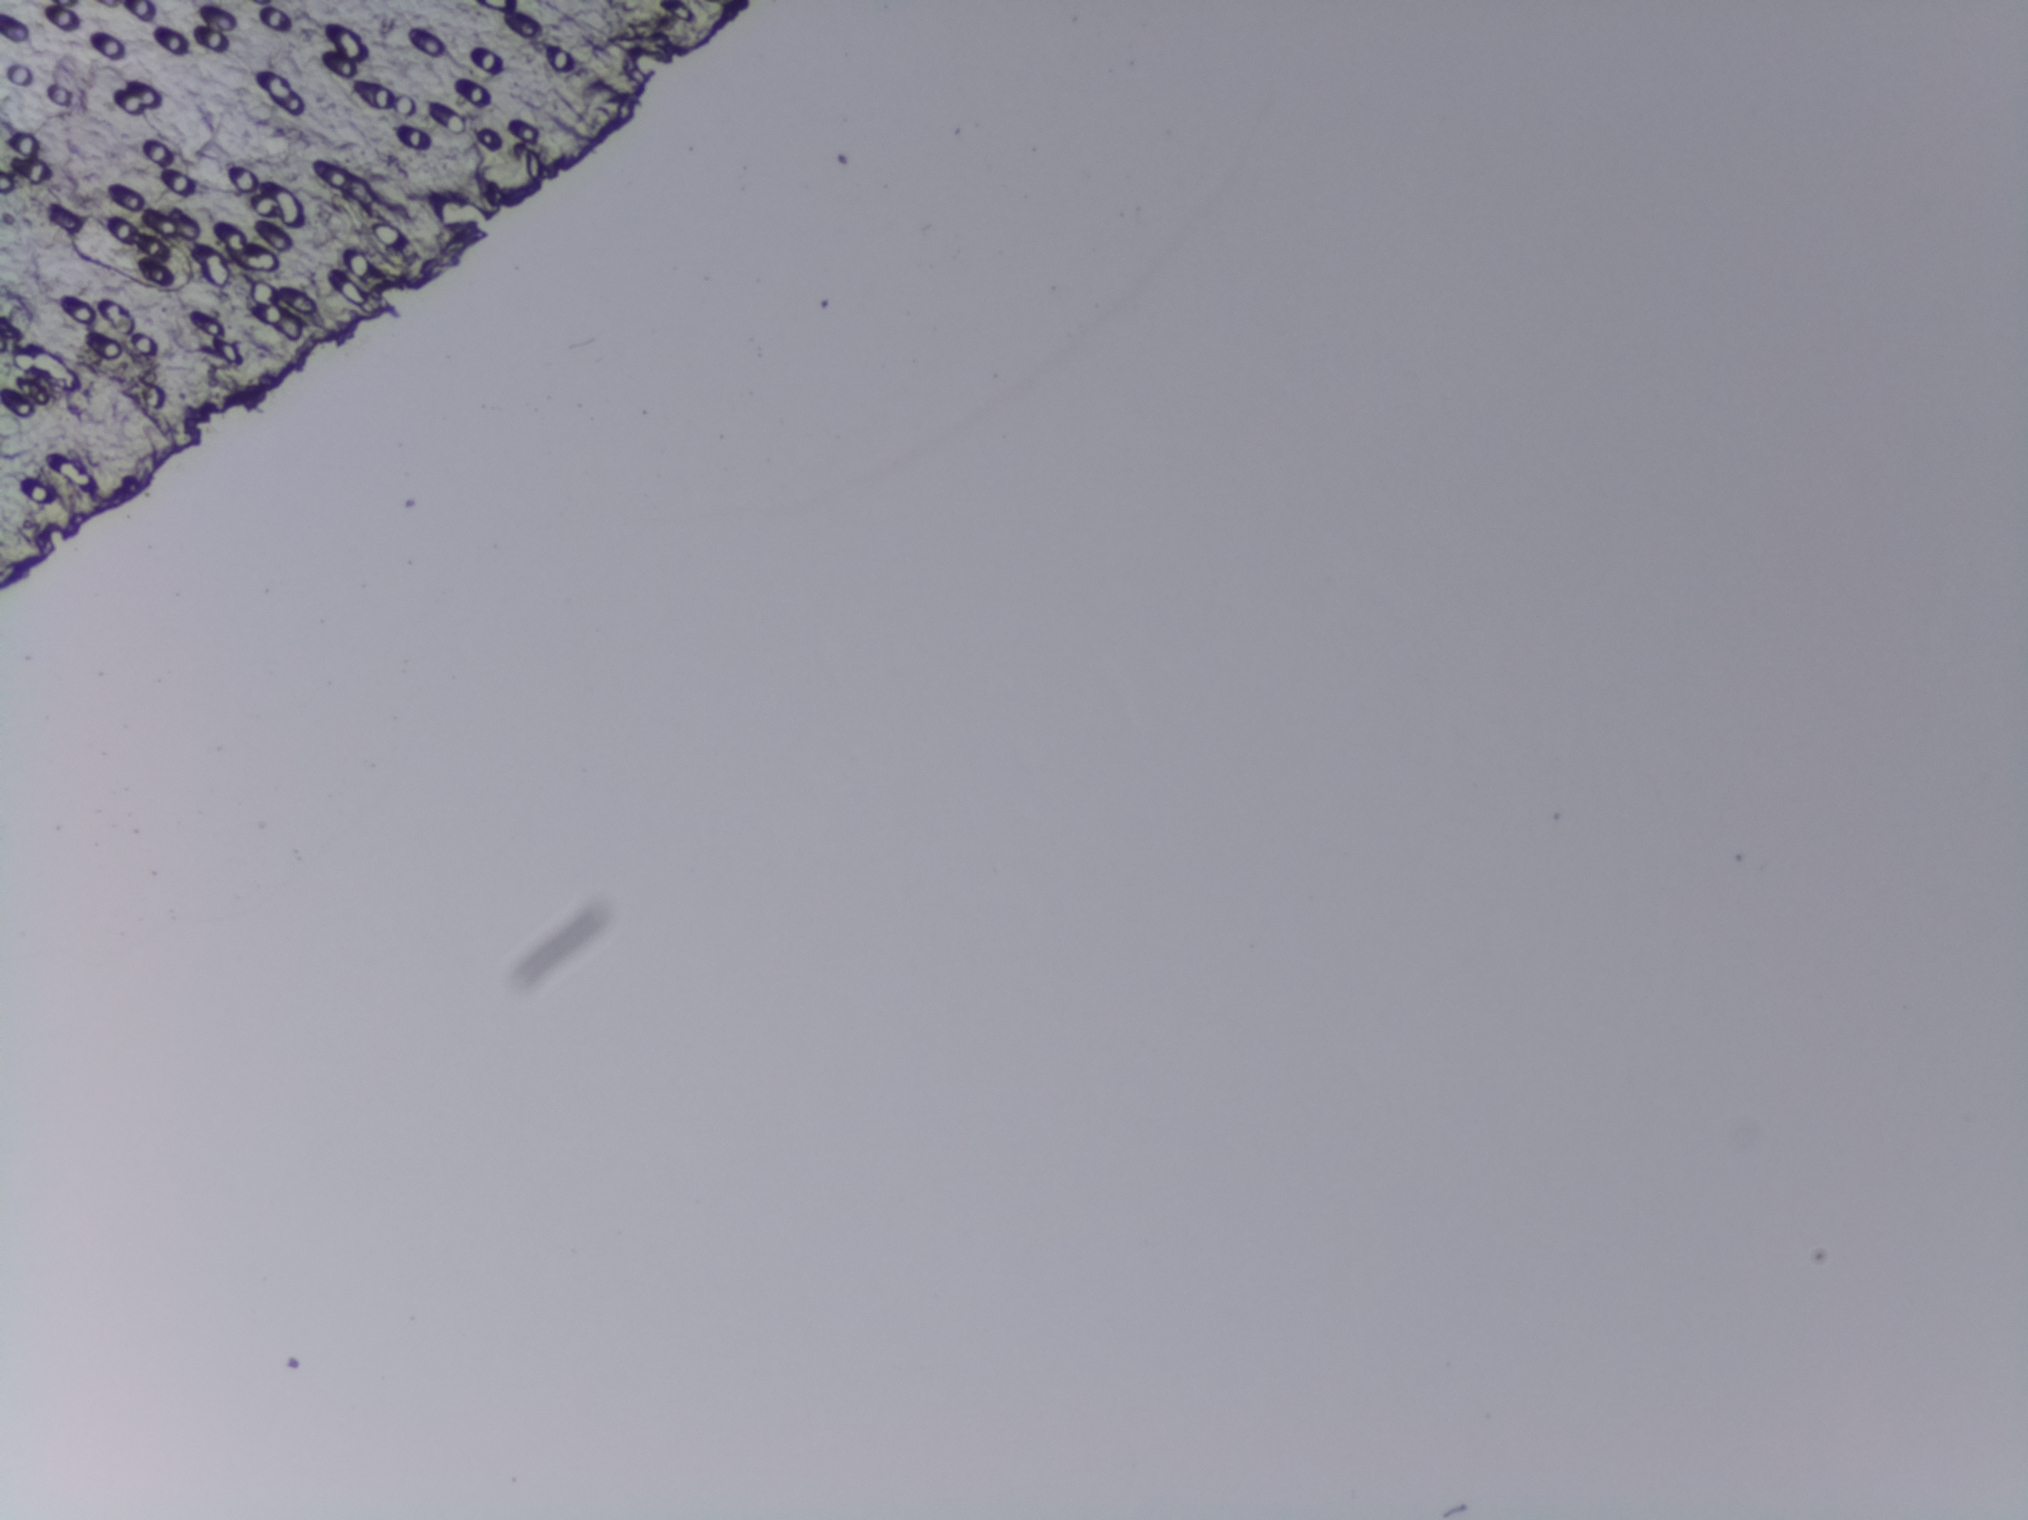
One field of view of a urine filter membrane, 4× objective, 2028 × 1520 pixels. The field of view is about 1.5 mm × 1.1 mm.
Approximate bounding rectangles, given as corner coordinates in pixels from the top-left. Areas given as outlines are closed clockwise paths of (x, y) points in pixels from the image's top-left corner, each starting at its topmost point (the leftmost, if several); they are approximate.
Schistosoma eggs: none outlined.